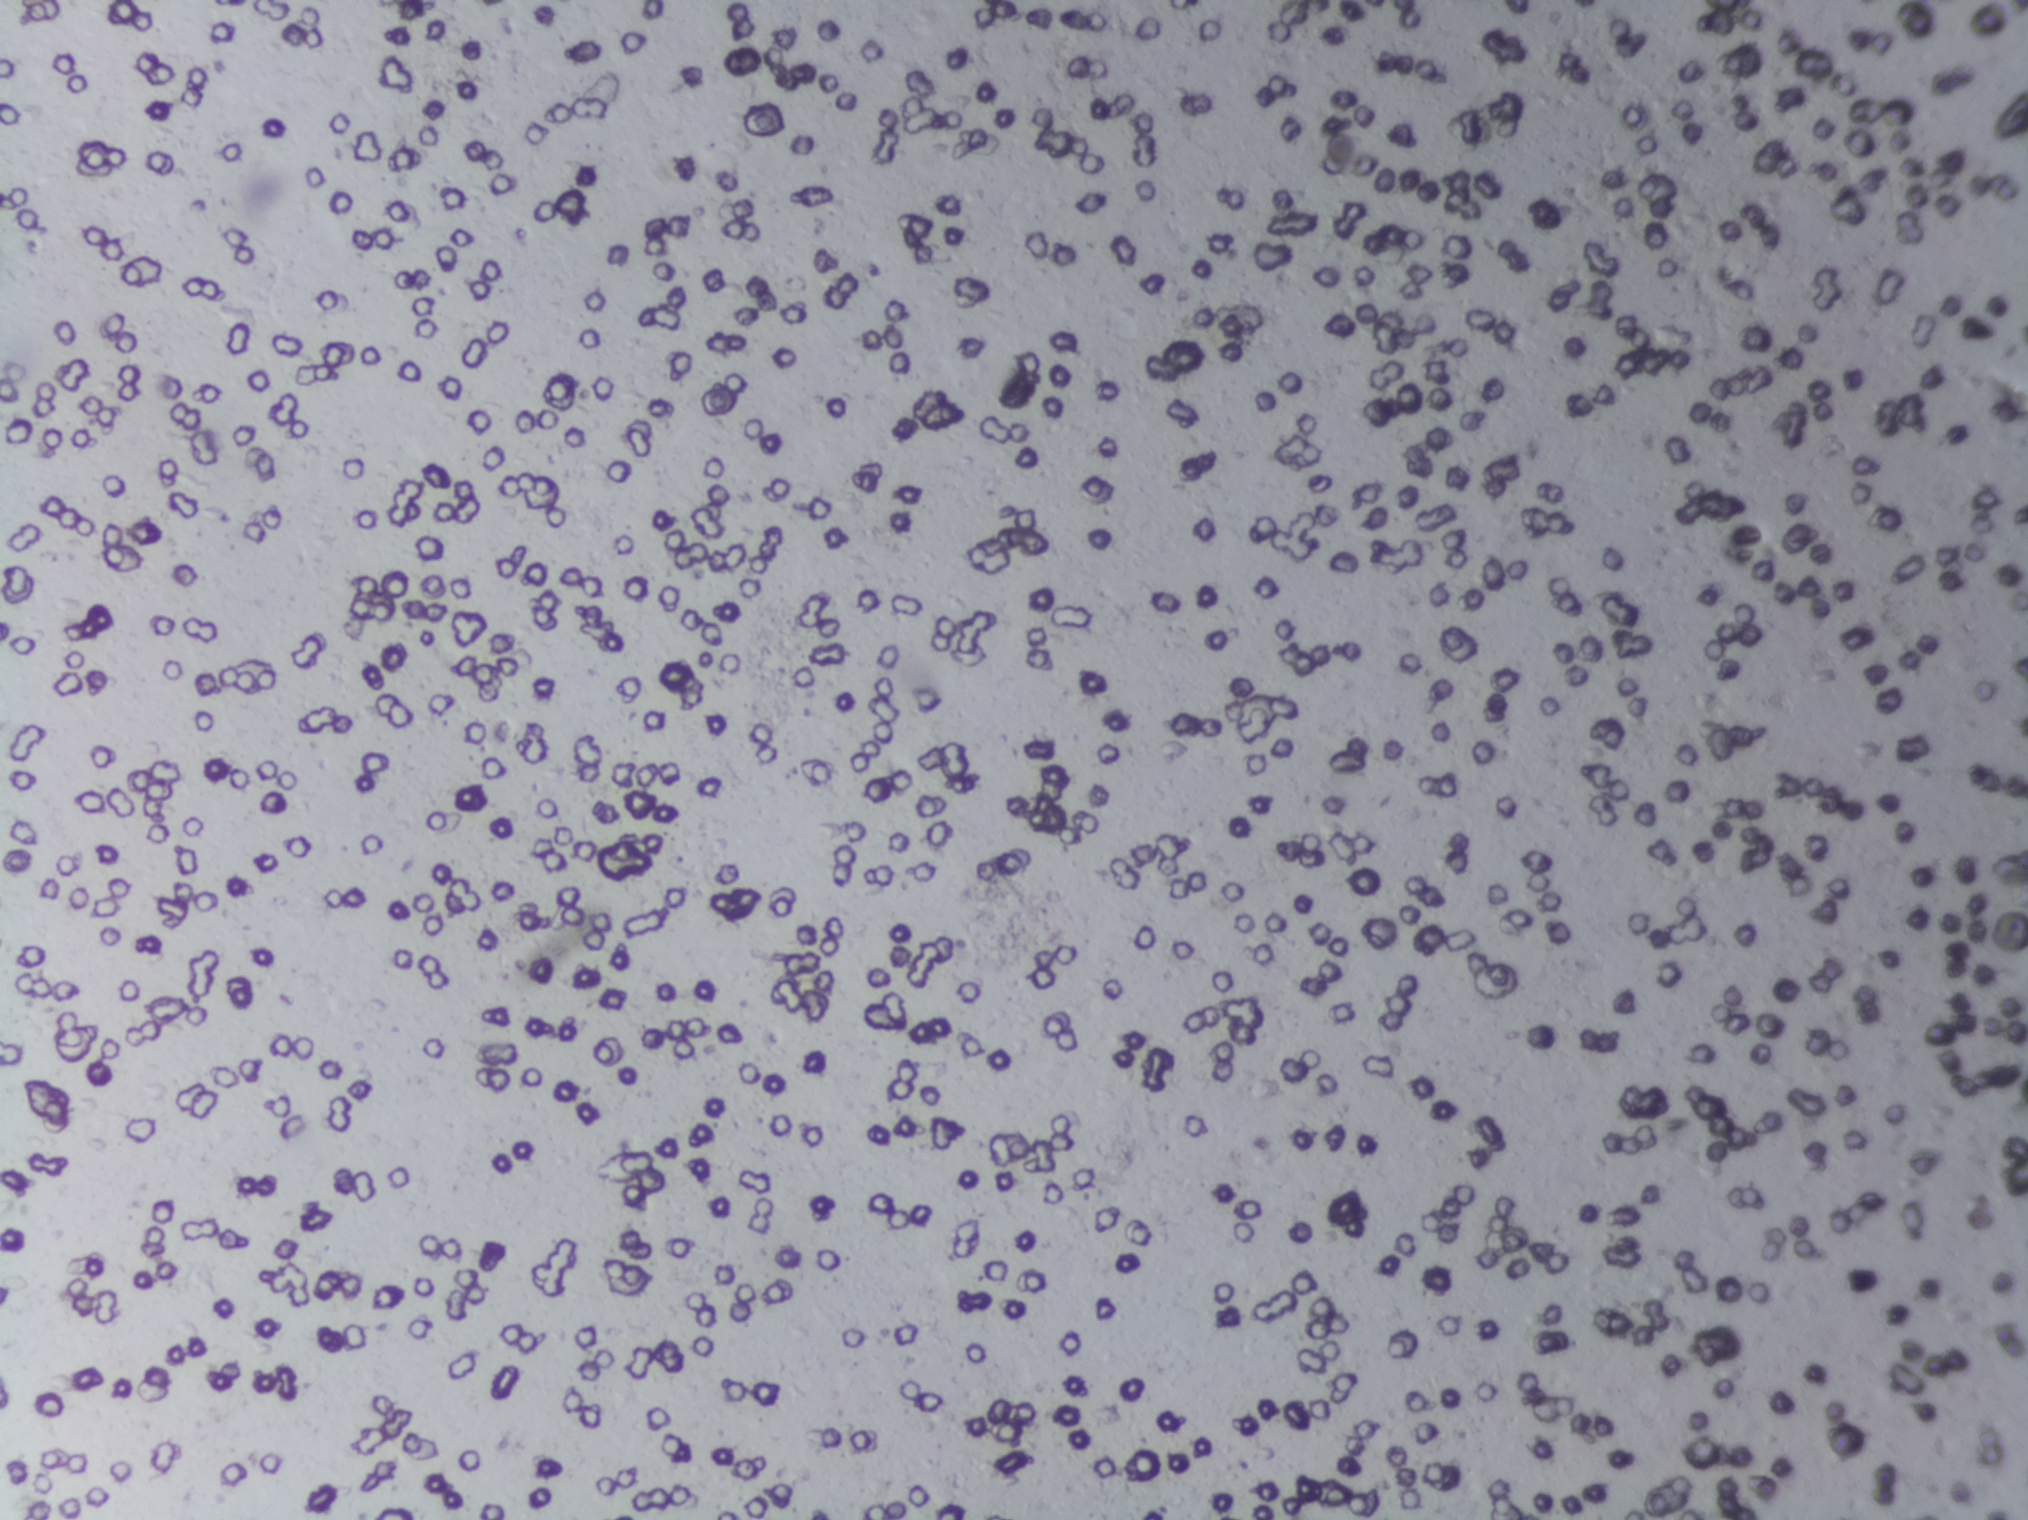
One field of view of a urine filter membrane, 4× objective, 2028 × 1520 pixels.
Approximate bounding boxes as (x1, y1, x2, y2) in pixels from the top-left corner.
Schistosoma eggs: none outlined.